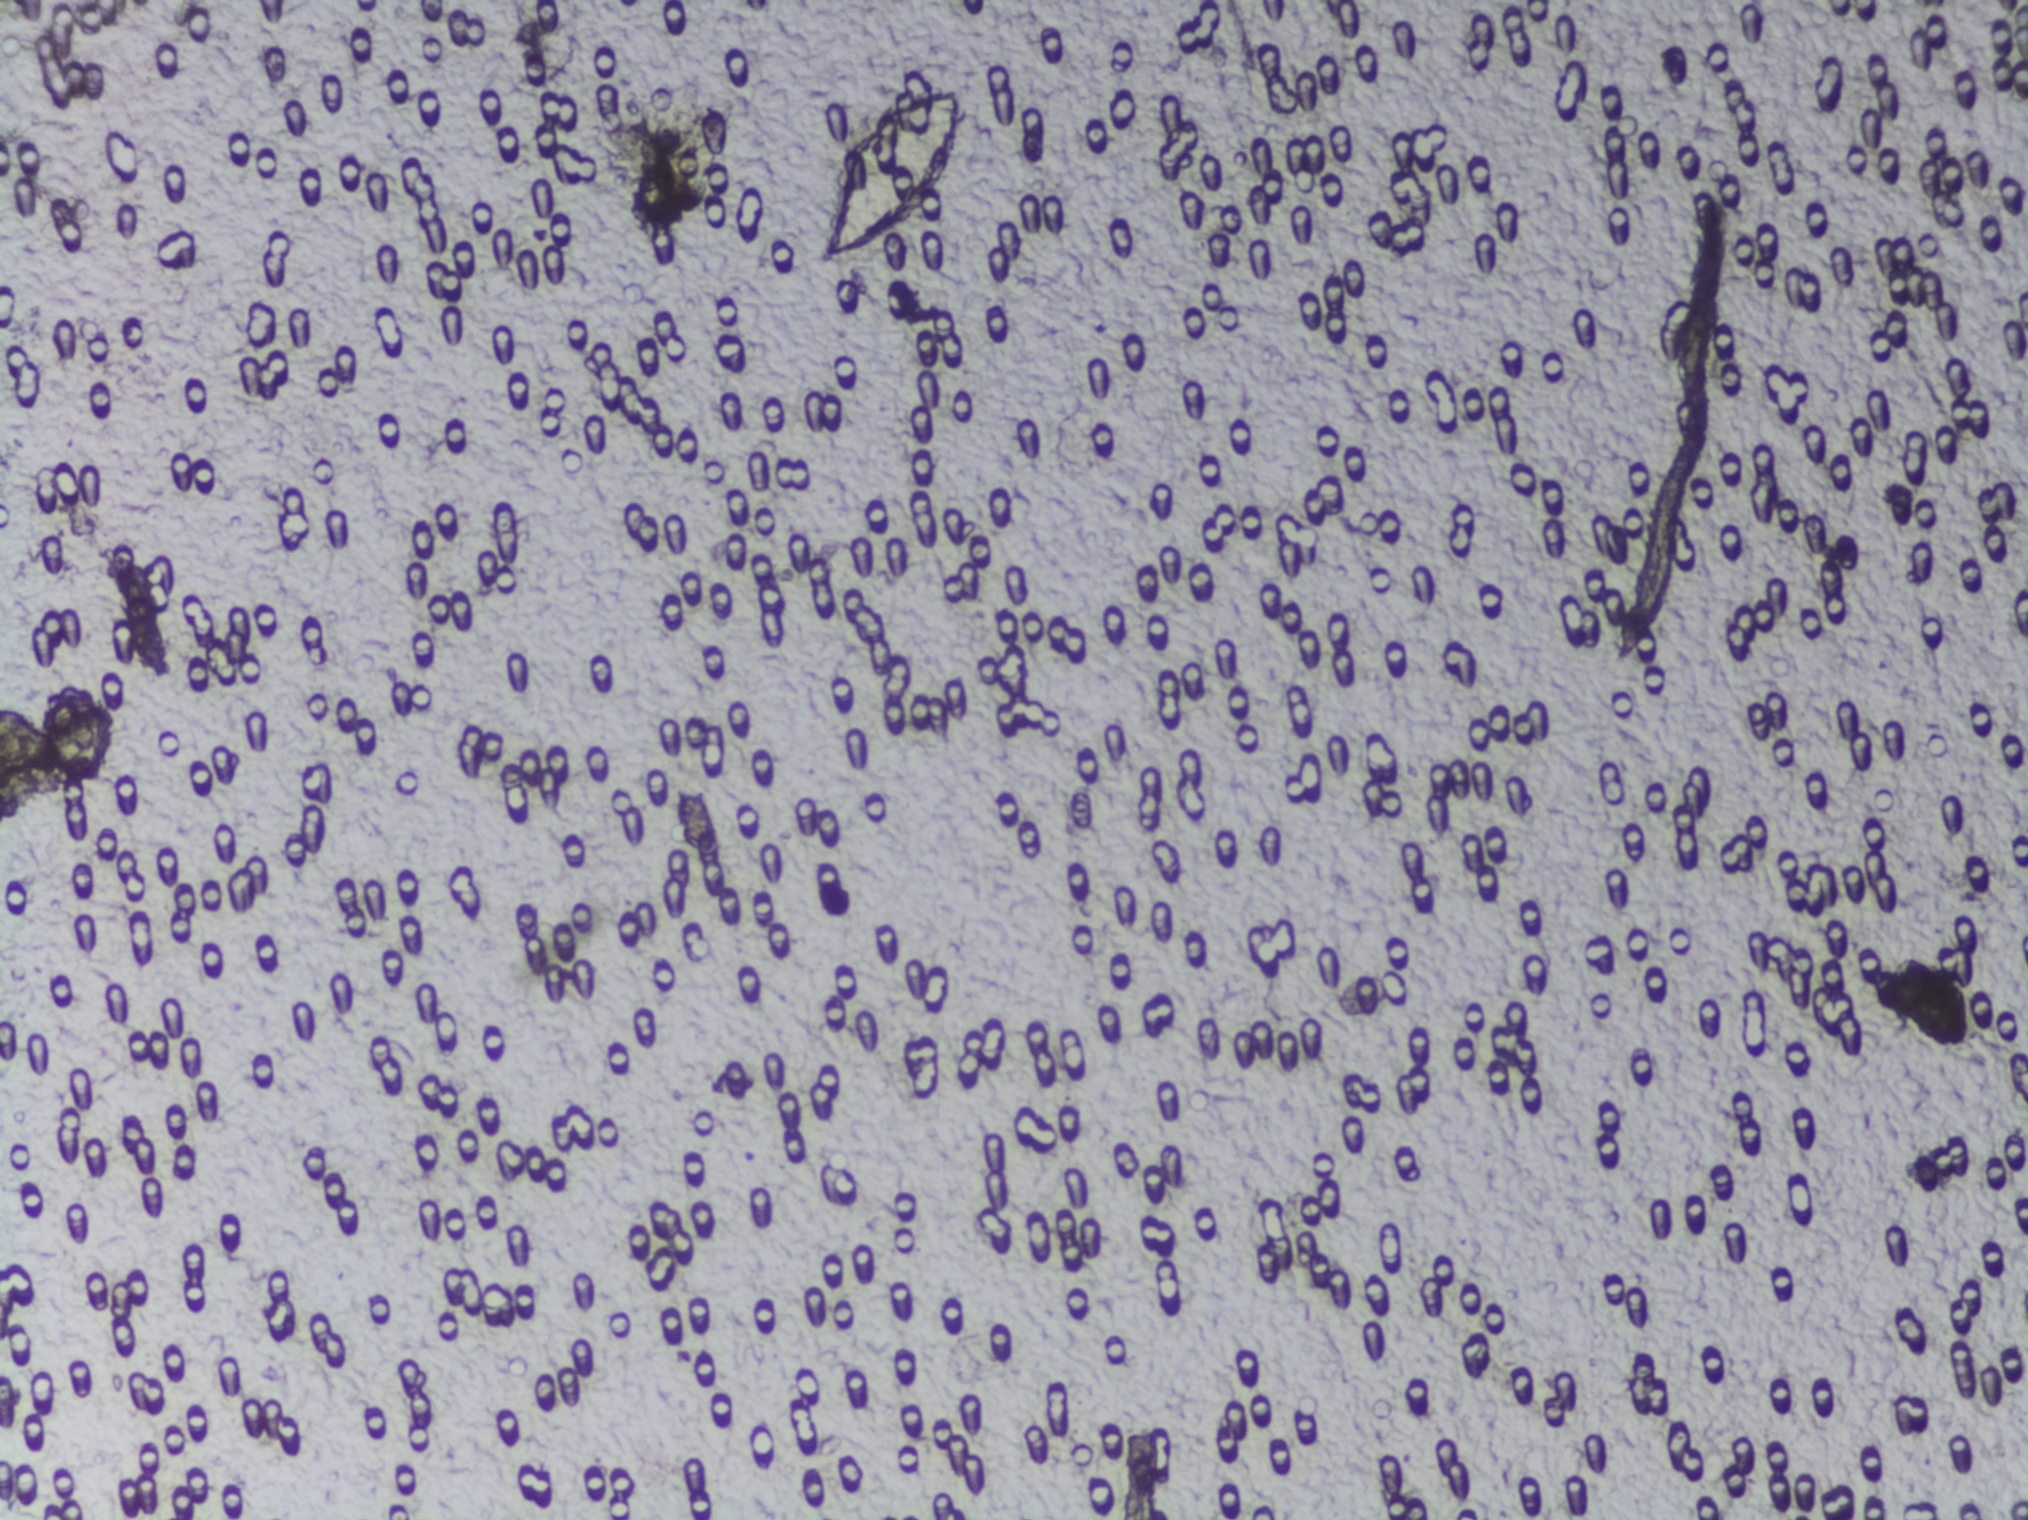
Urine filter membrane photographed through a 4× microscope objective. The image covers about 1.5 × 1.1 mm of the membrane.
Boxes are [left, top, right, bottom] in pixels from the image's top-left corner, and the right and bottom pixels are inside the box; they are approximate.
{"schistosoma_egg_areas_xyxy_px": [[822, 86, 963, 259]]}
A single outlined area may contain several eggs.